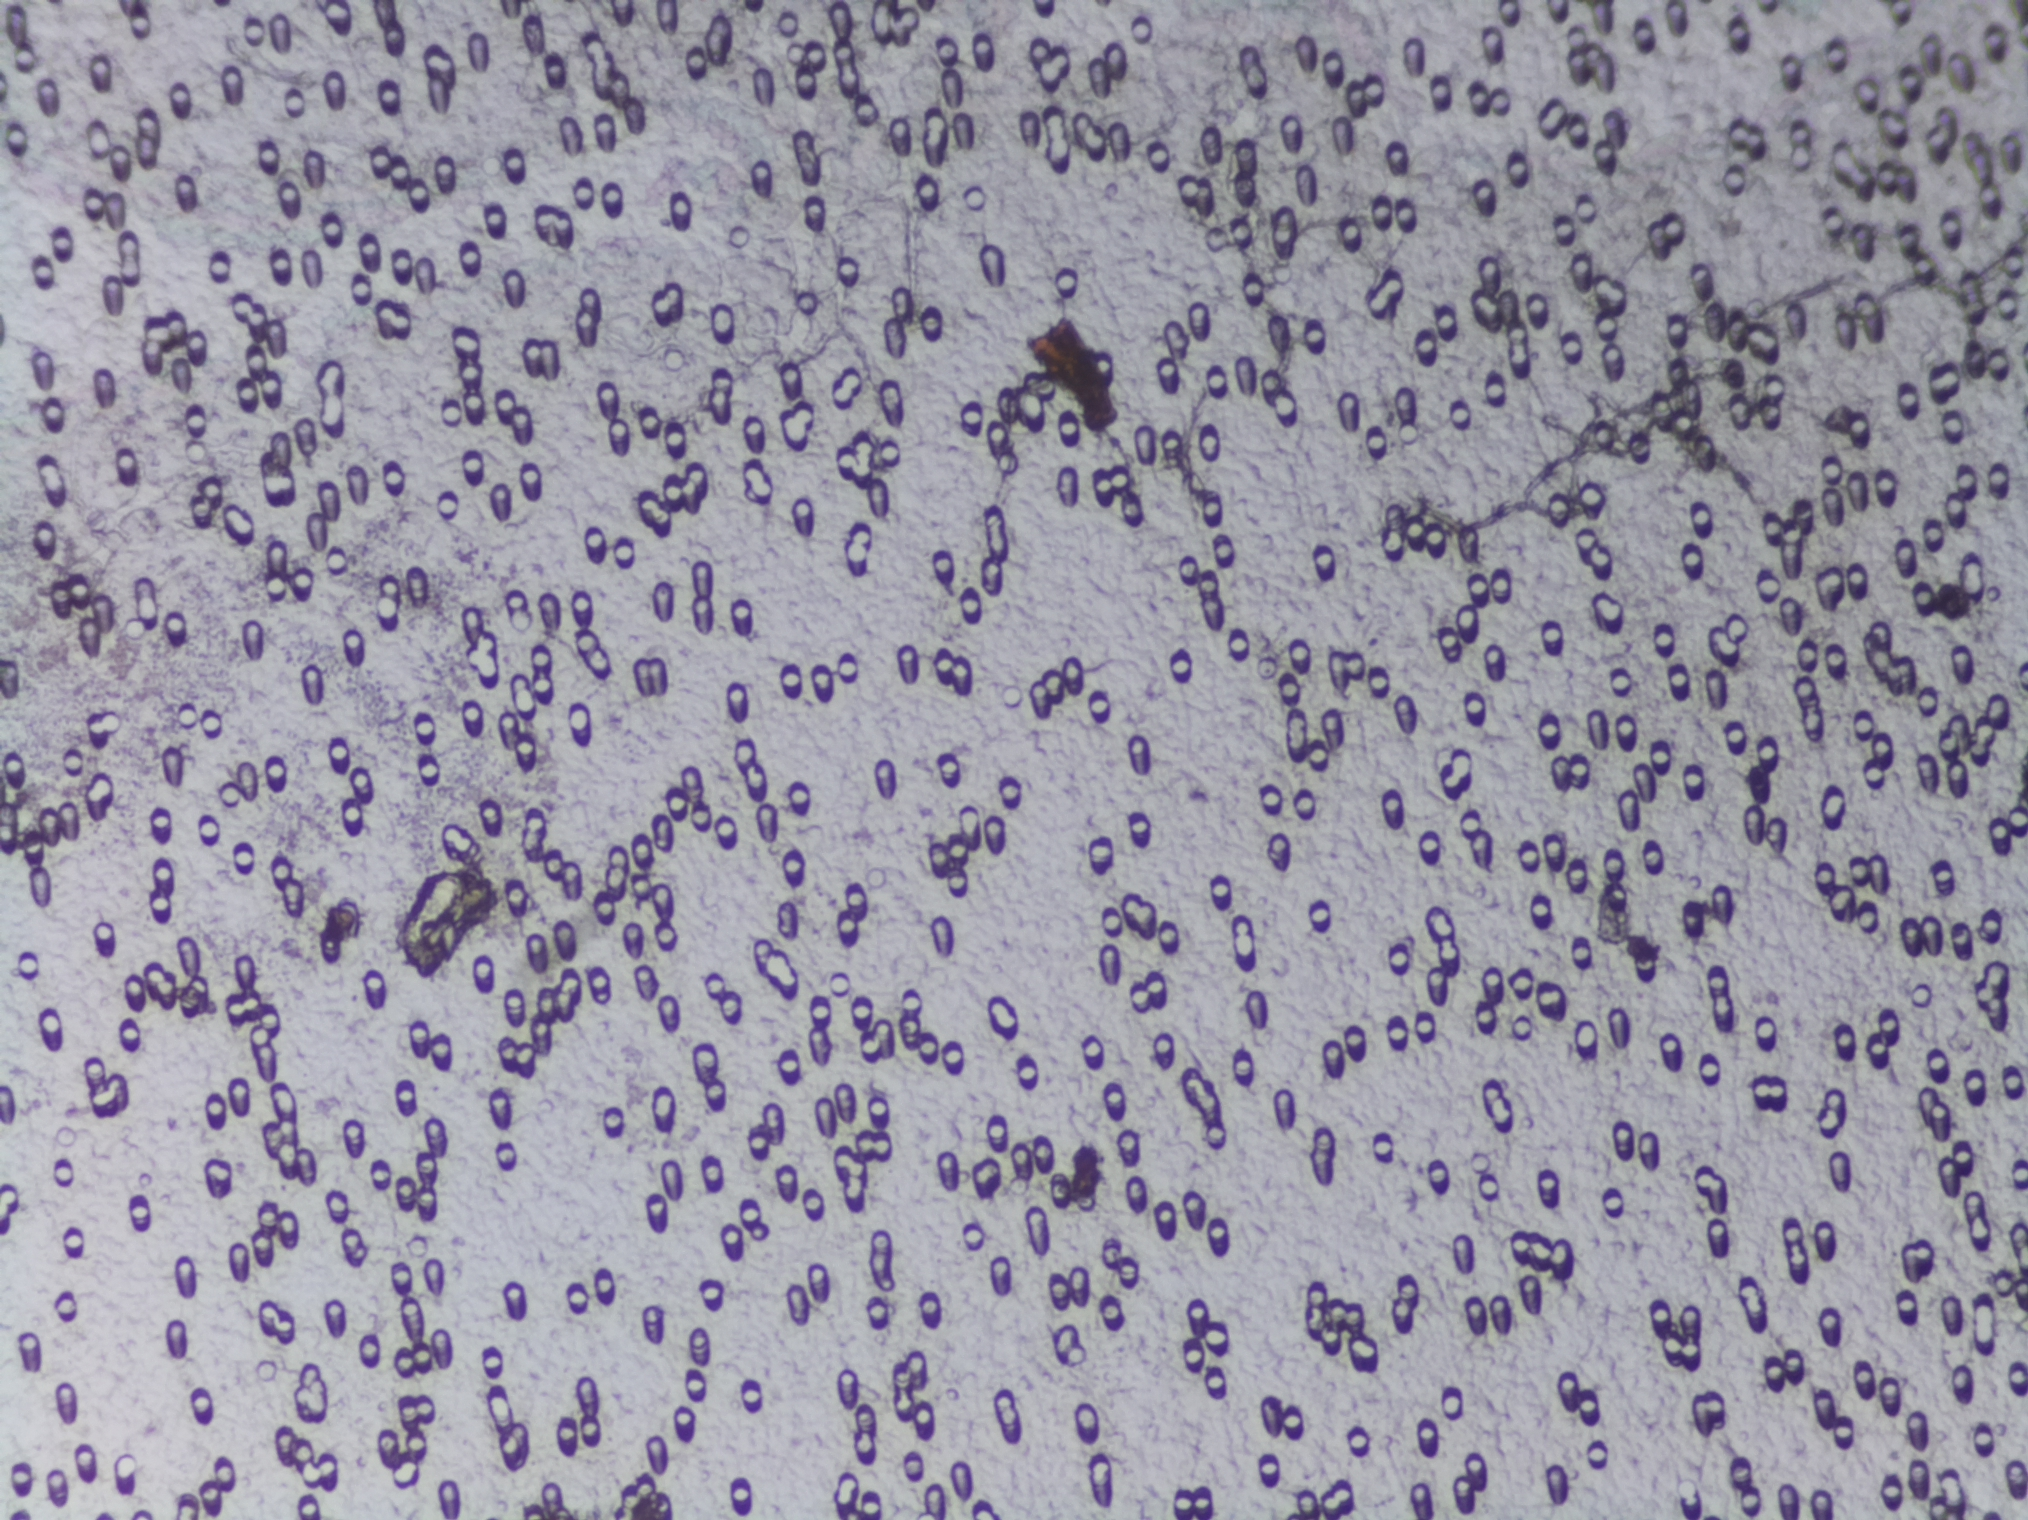
One field of view of a urine filter membrane, 4× objective, 2028 × 1520 pixels.
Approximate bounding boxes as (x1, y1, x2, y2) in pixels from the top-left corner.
Schistosoma eggs: none outlined.